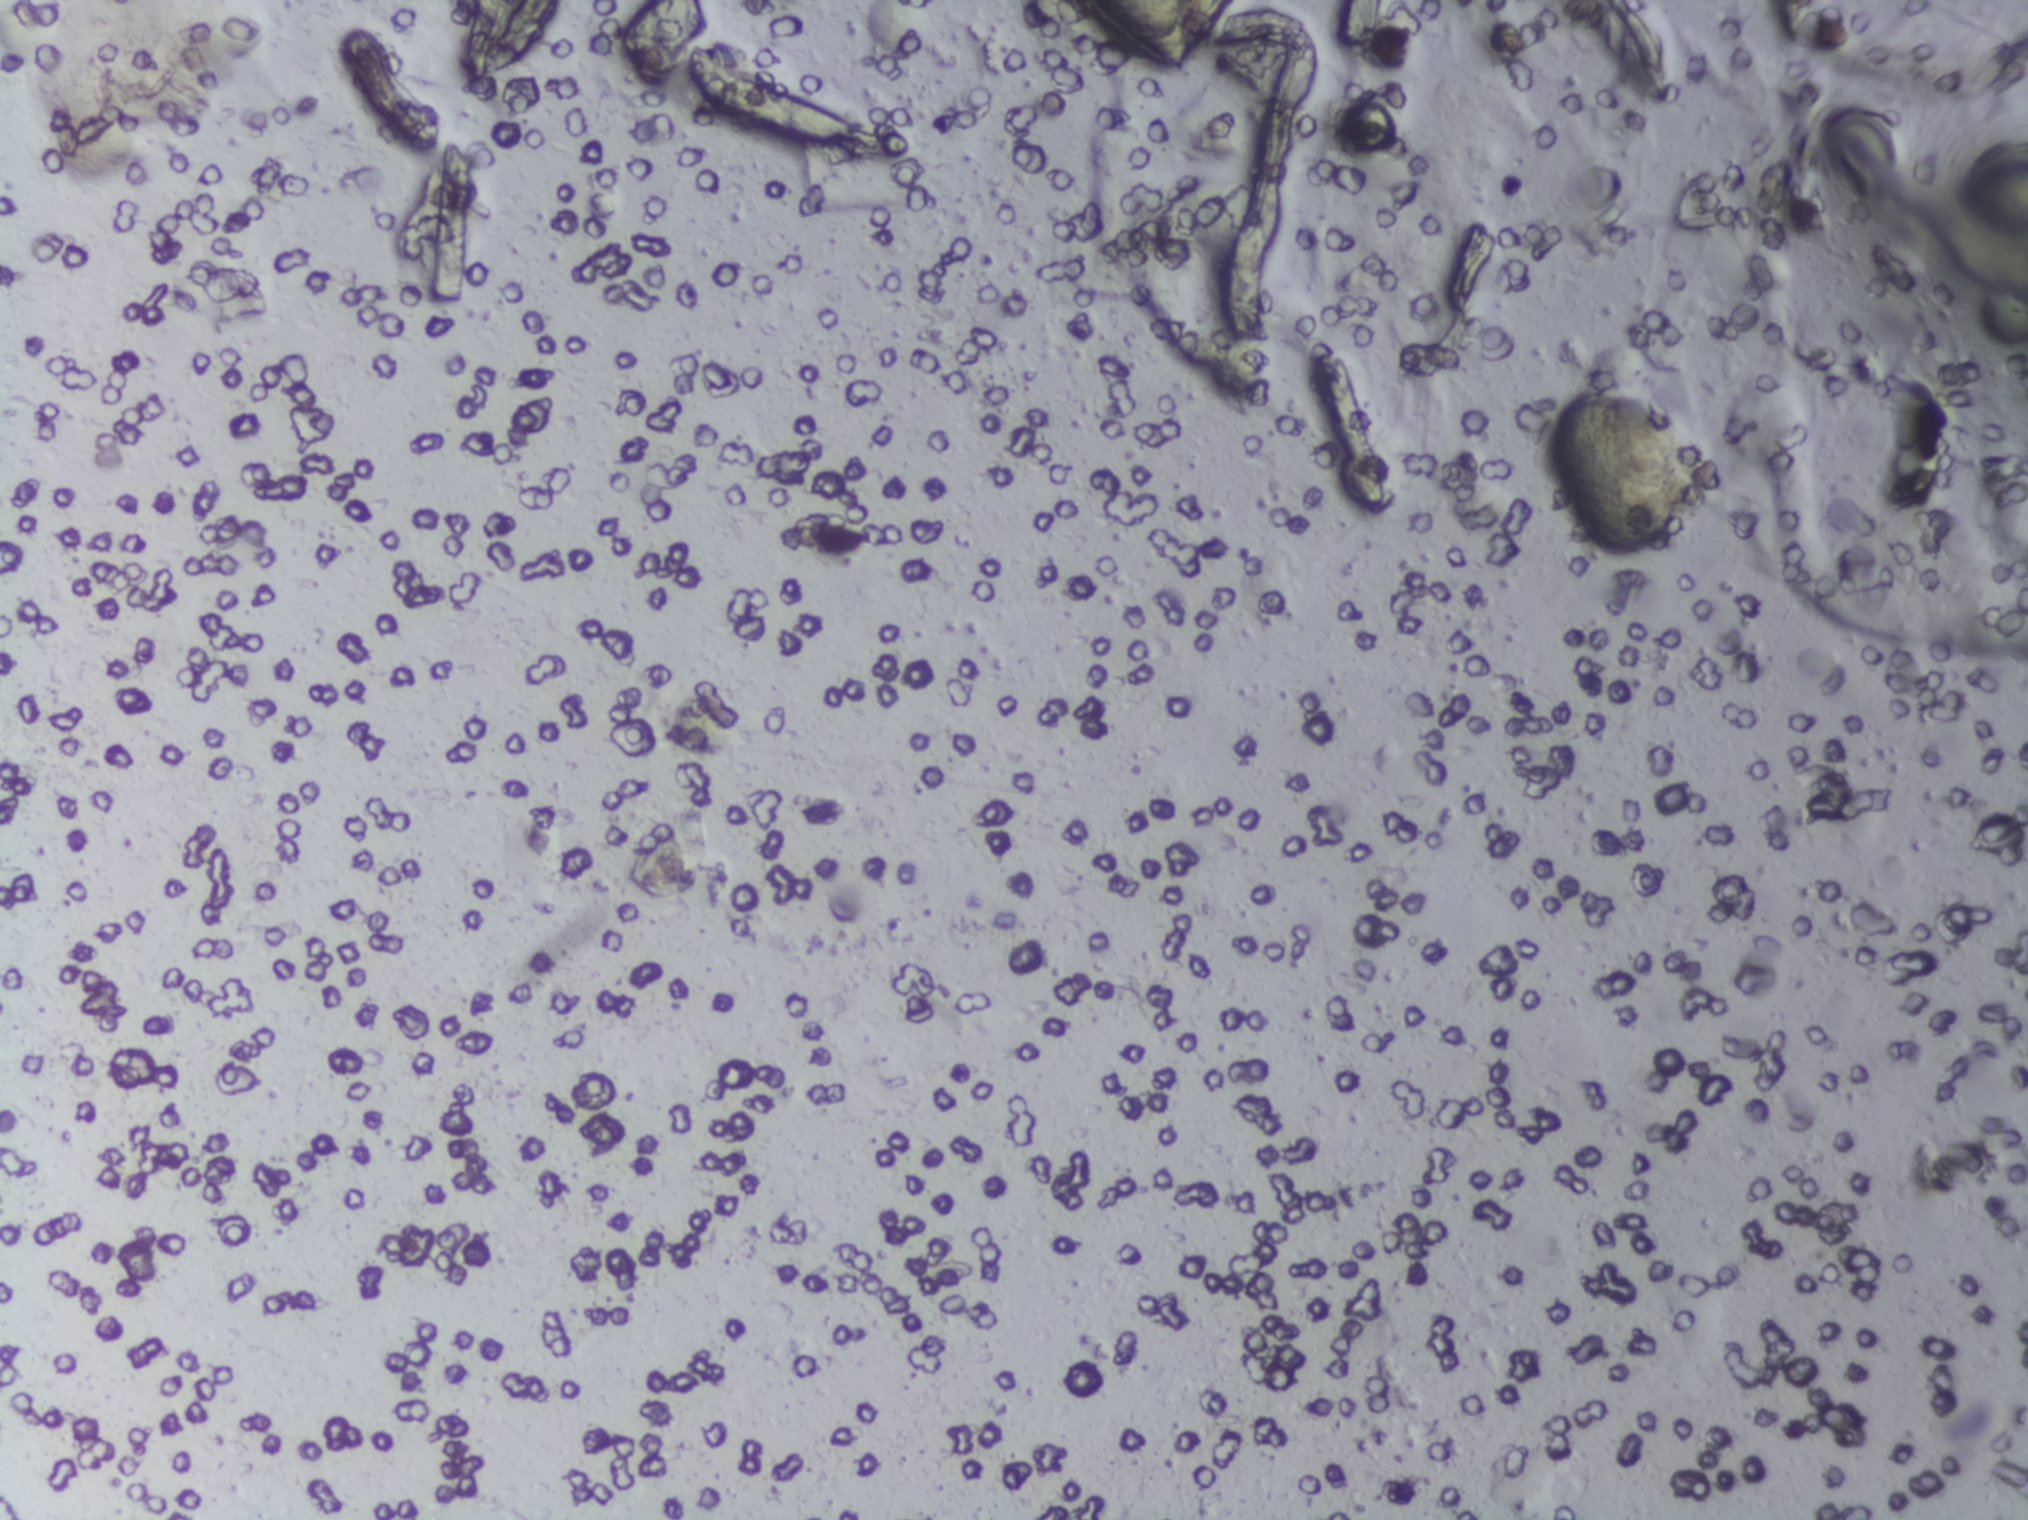
Urine filtration membrane under a 4× objective, photographed by an automated digital microscope.
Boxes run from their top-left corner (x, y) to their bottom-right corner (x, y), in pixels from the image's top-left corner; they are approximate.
The expert annotation outlines Schistosoma eggs at (1079, 0) to (1237, 72) (reaching the top edge of the frame). Eggs that touch can end up inside the same outlined area.